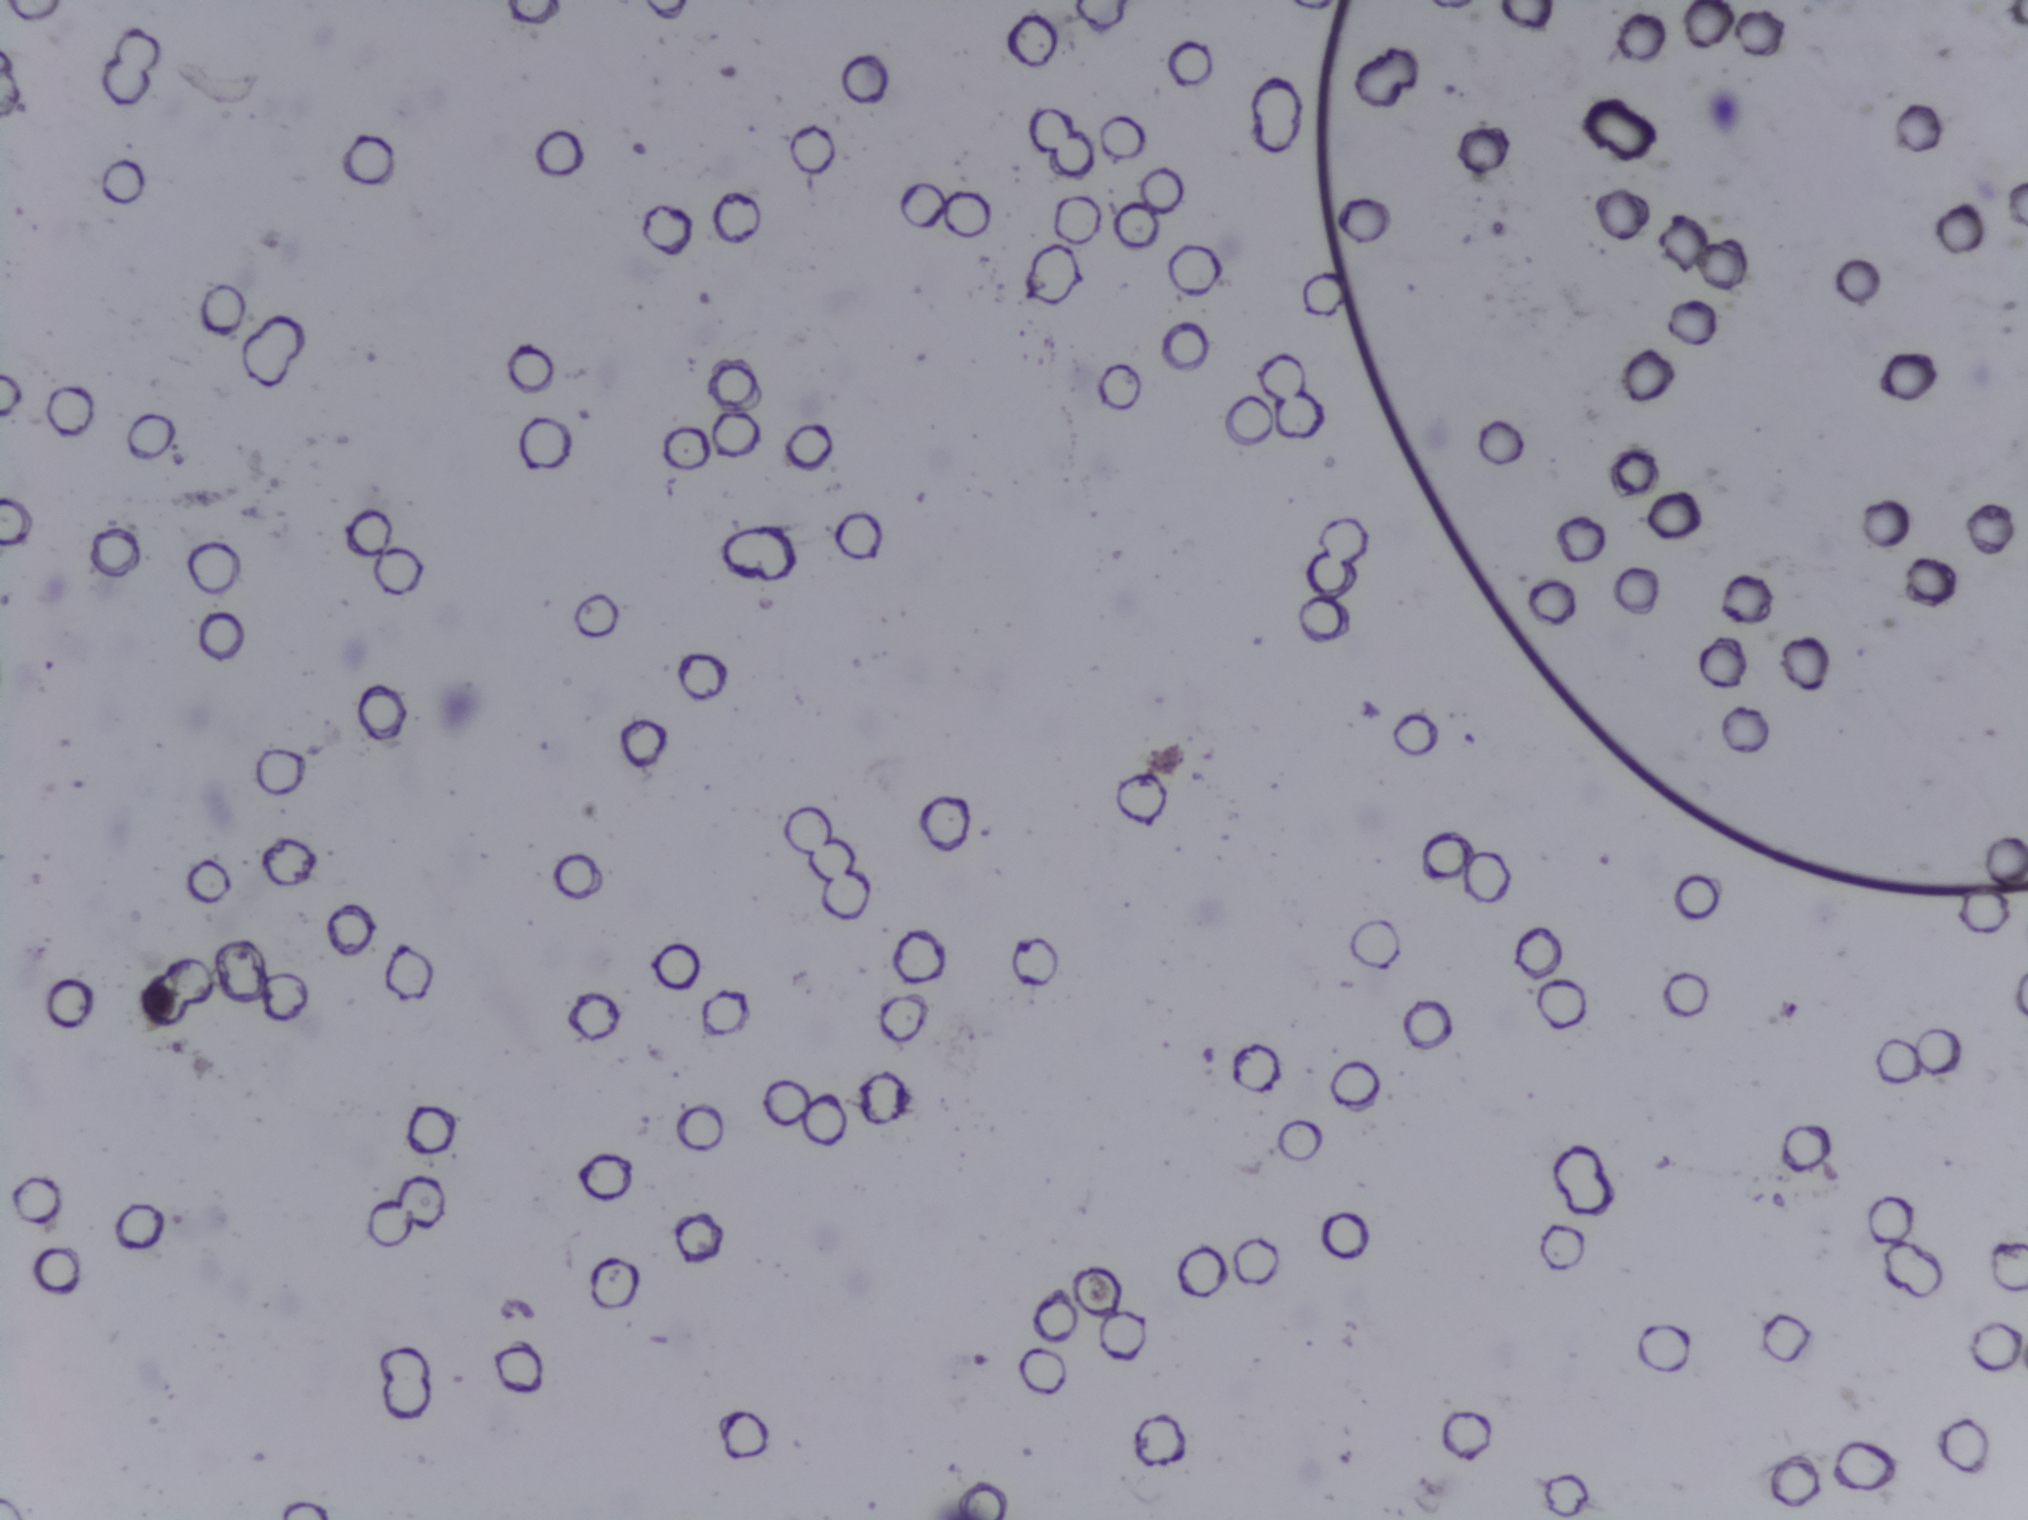
Photomicrograph of a urine filtration membrane, 4× objective. Field of view: about 1.5 mm wide and 1.1 mm high.
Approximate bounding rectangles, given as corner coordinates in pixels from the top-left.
Schistosoma eggs: none outlined.